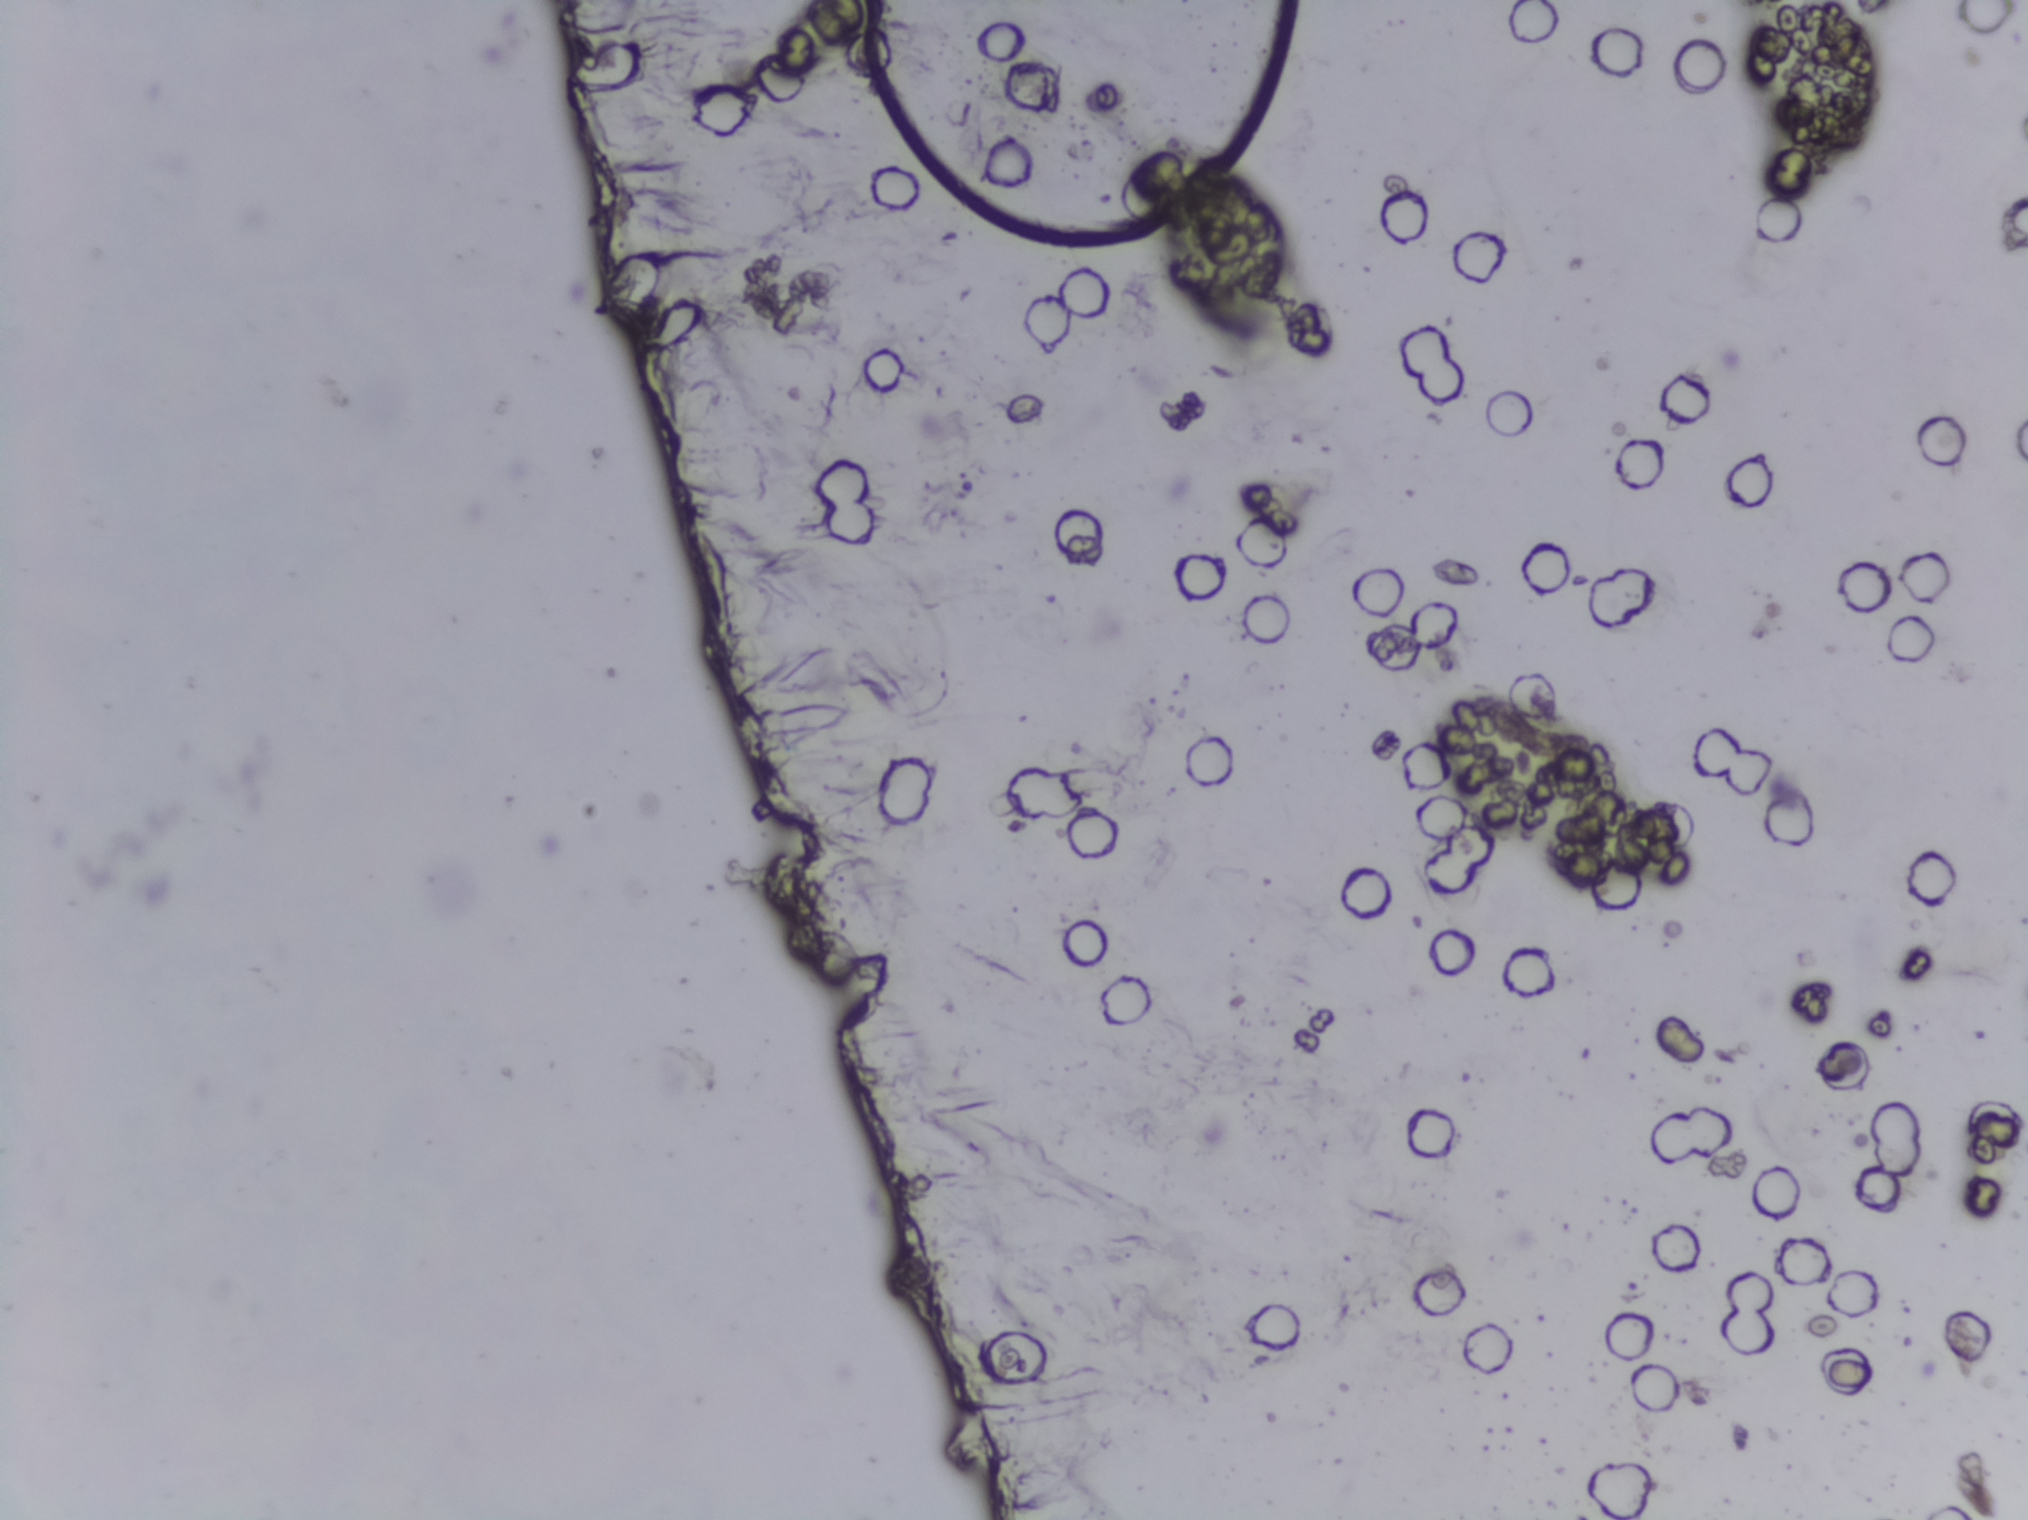
Photomicrograph of a urine filtration membrane, 4× objective.
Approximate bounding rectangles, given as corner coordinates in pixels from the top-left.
No Schistosoma egg is outlined in this image's expert annotation.